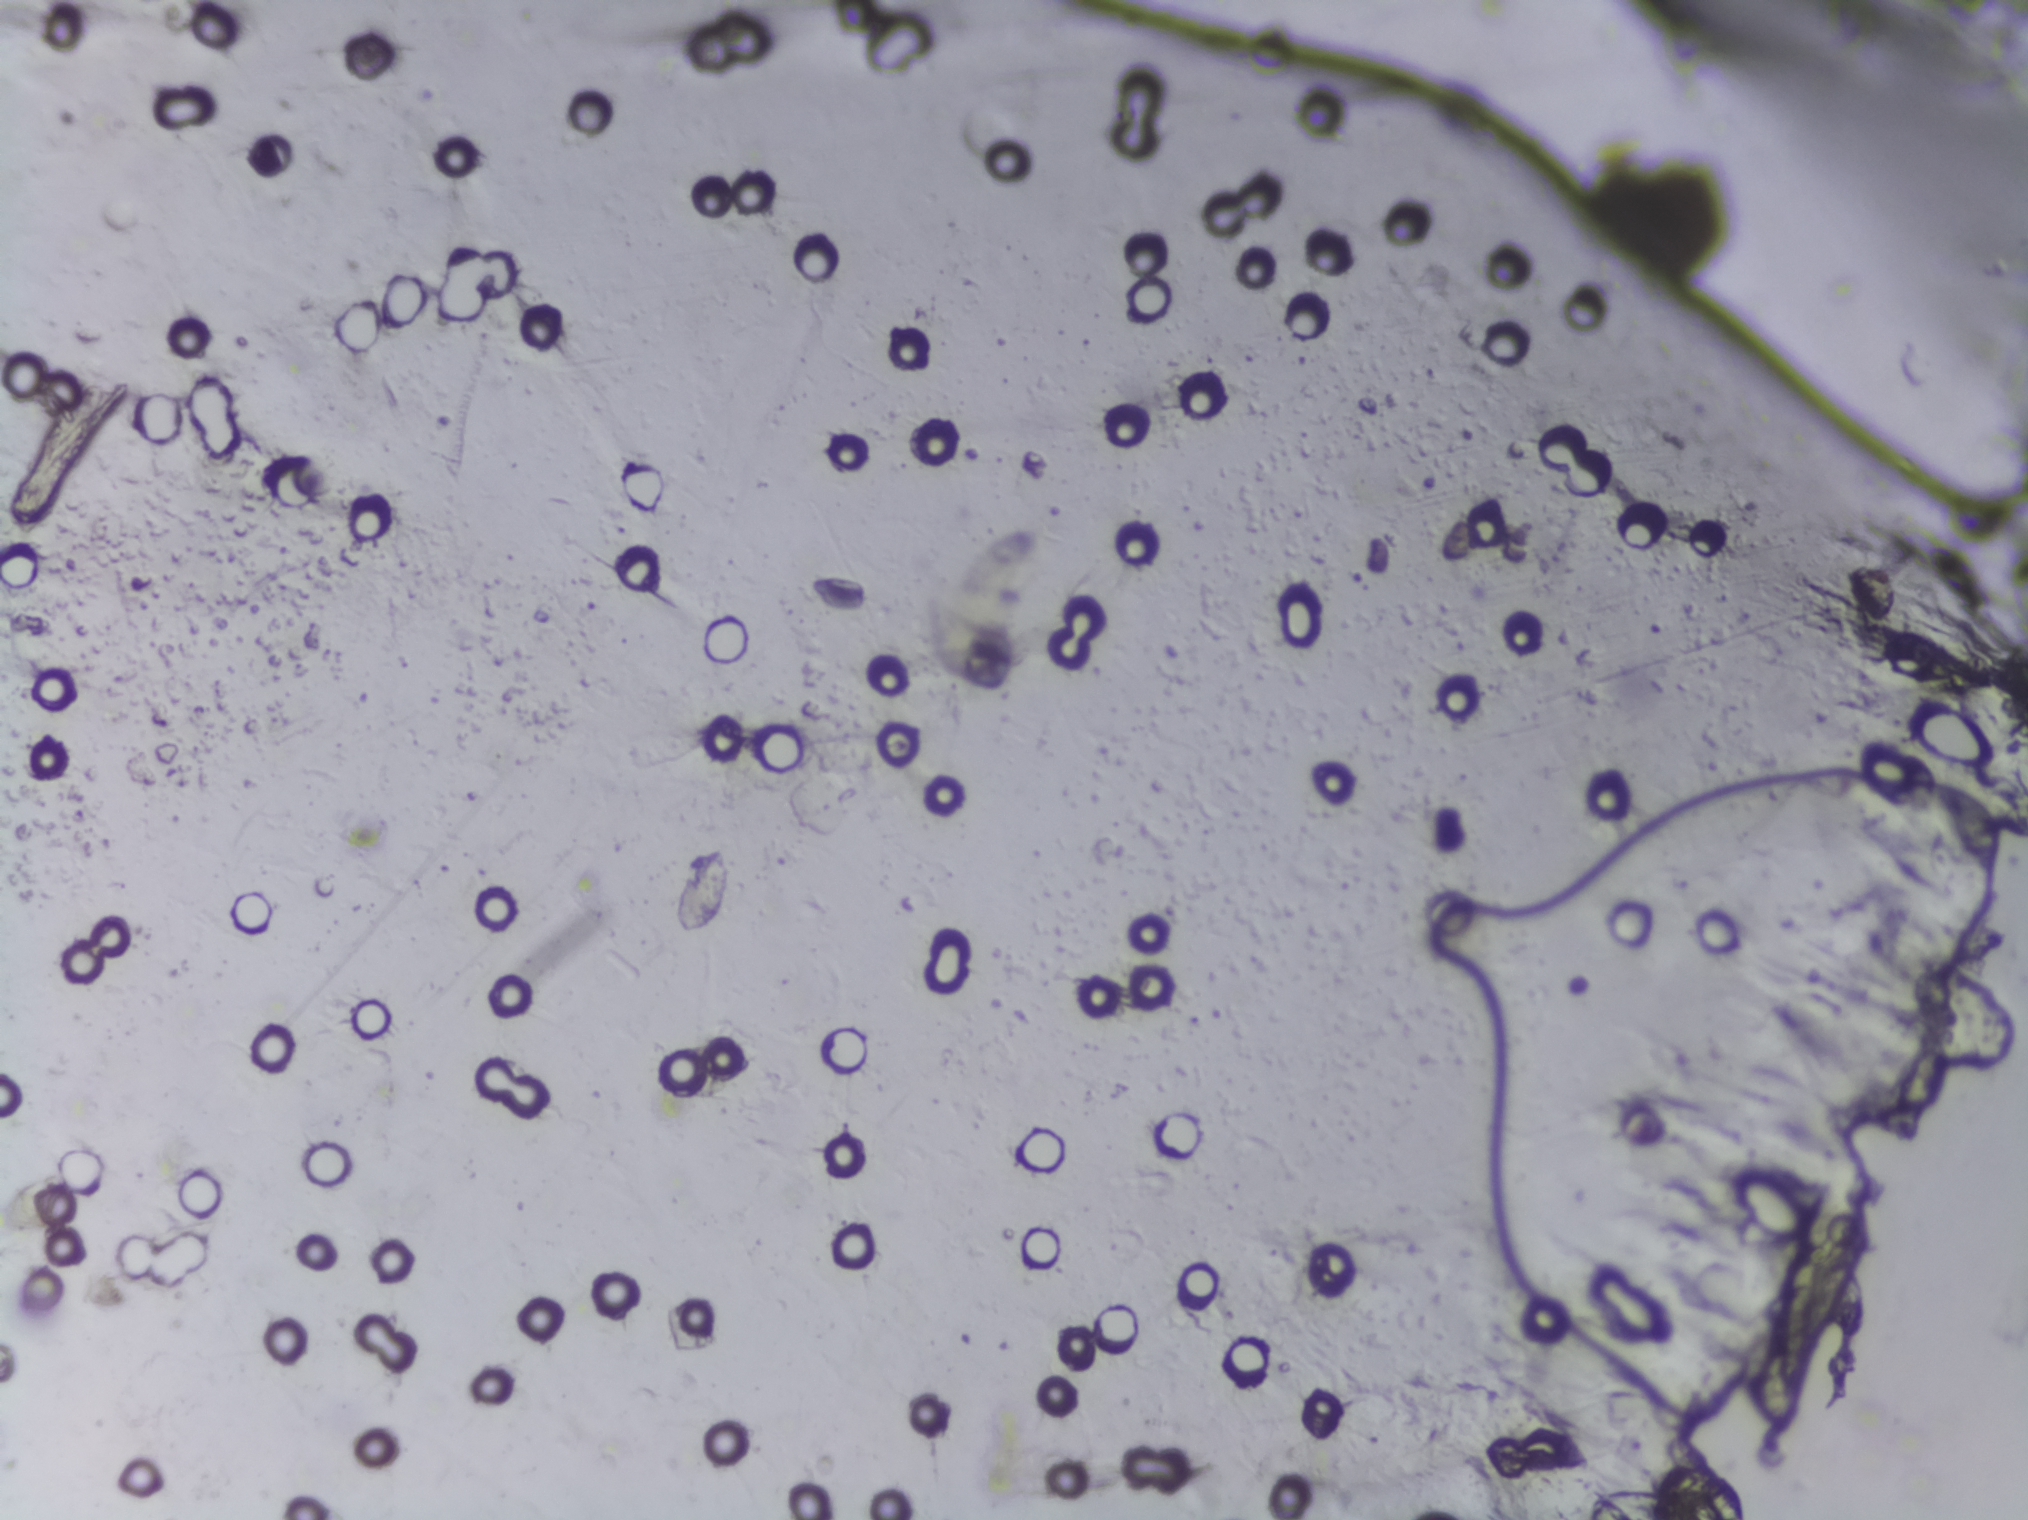
Microscope photograph (4× objective) of a membrane that a urine sample was filtered through.
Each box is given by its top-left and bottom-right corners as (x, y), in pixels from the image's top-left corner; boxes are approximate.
Schistosoma eggs: none outlined.